Microscope photograph (4× objective) of a membrane that a urine sample was filtered through.
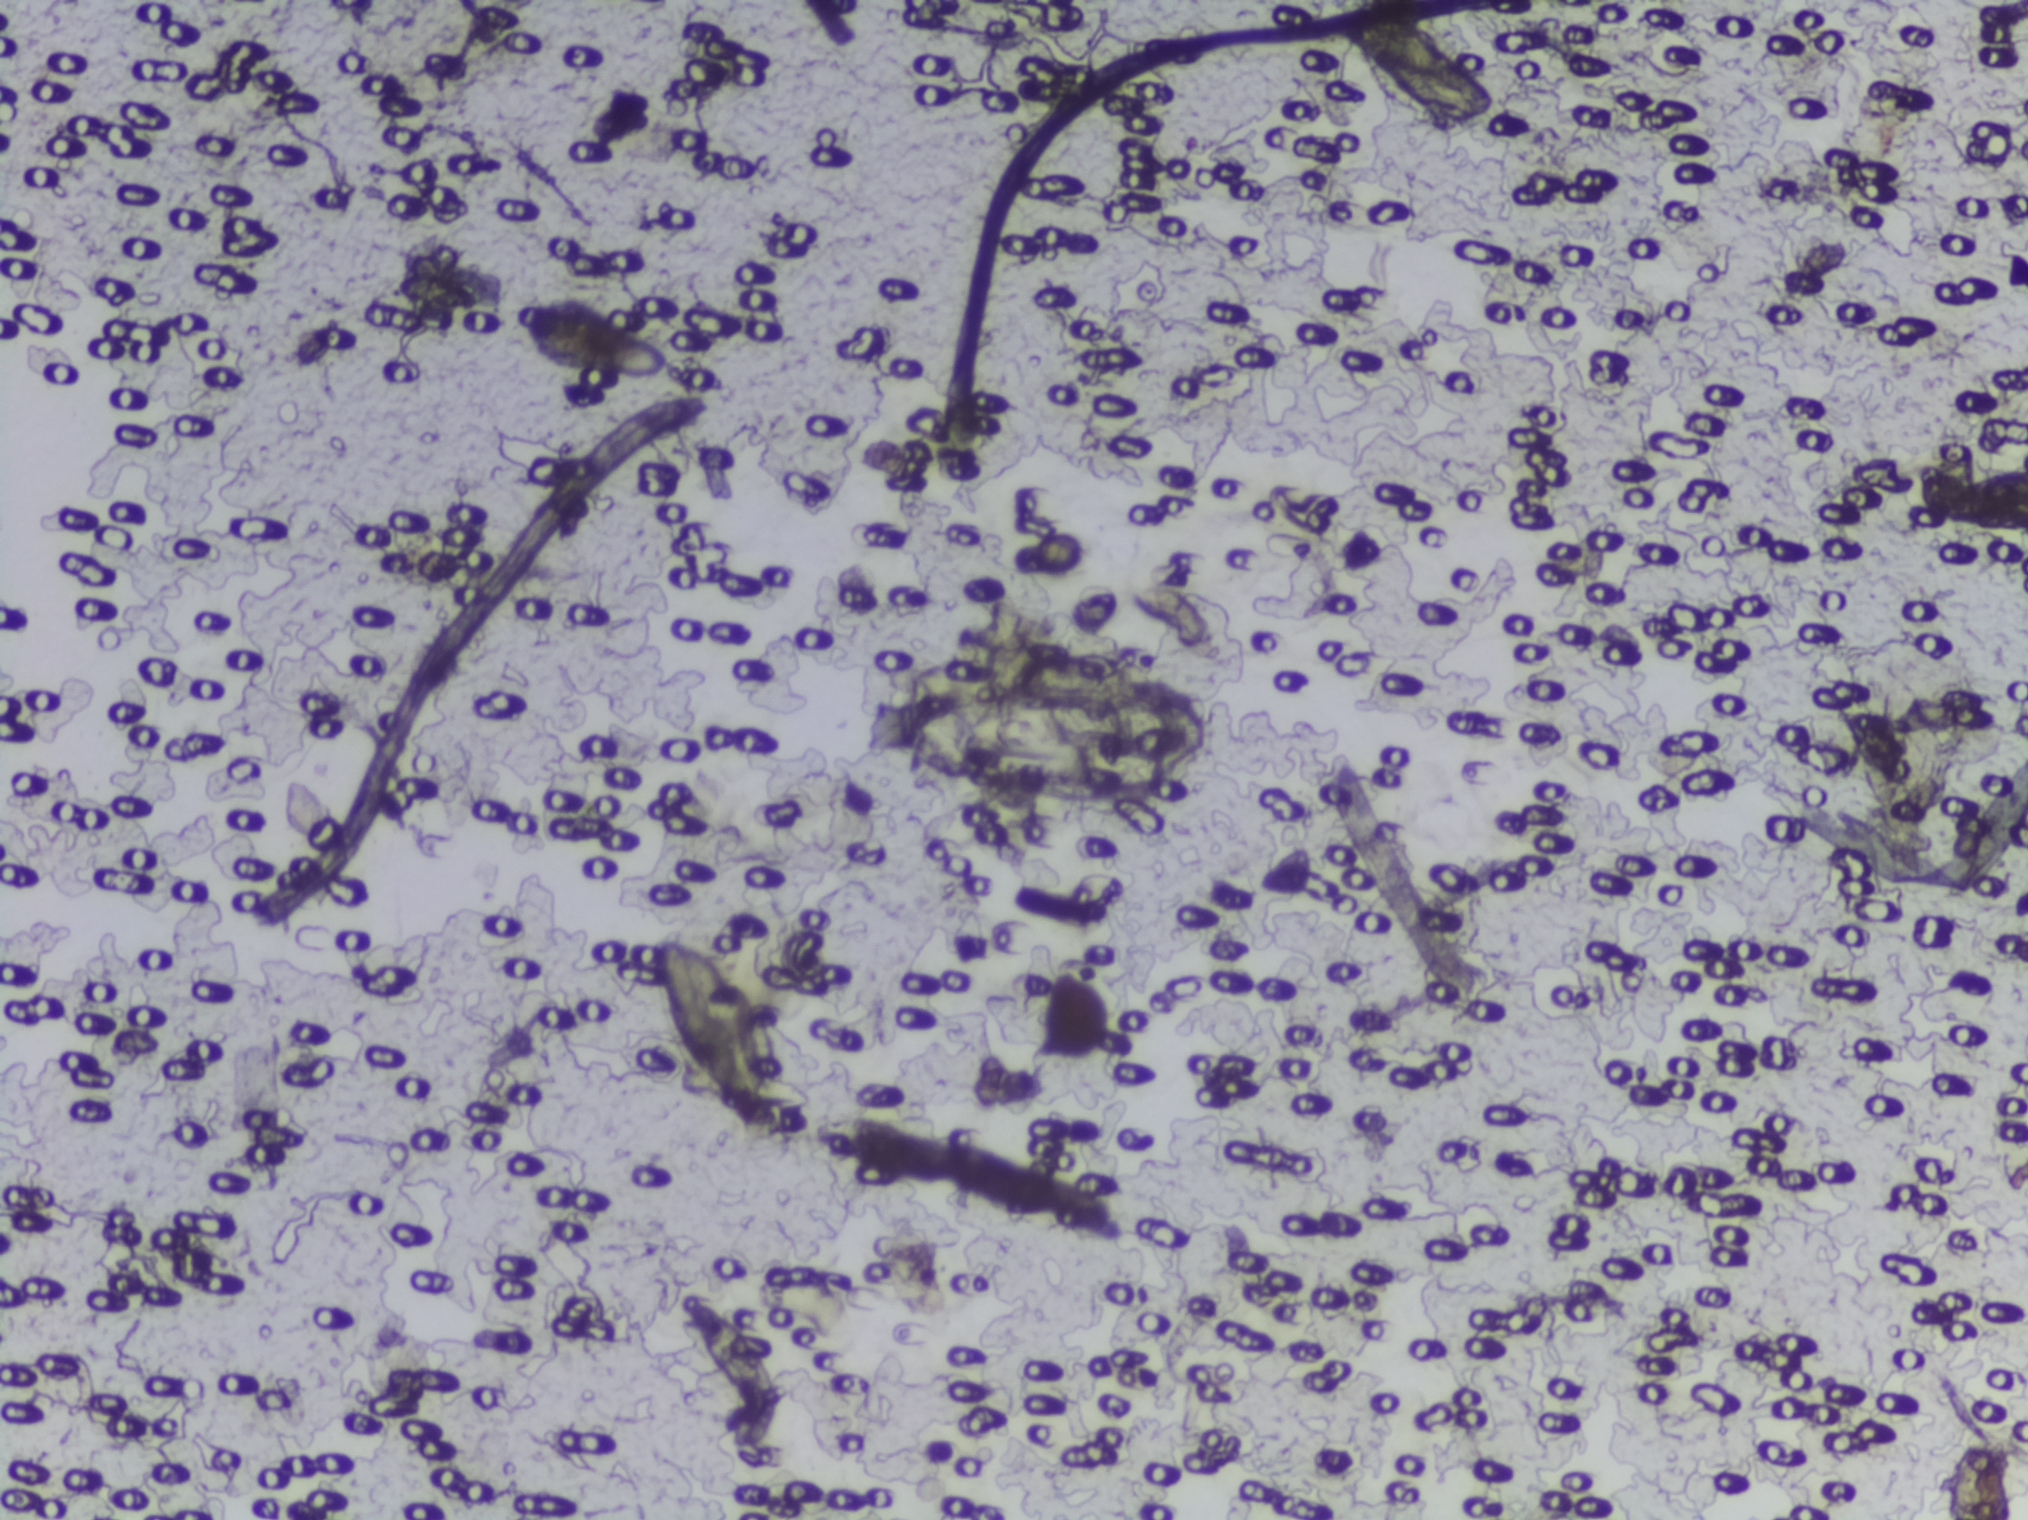
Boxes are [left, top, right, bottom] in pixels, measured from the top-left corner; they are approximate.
Three areas of this image are outlined as Schistosoma eggs, from left to right: [637, 911, 816, 1154]; [861, 636, 1227, 828] (eggs clustered together); [1327, 4, 1506, 124]. Eggs that touch can end up inside the same outlined area. Any one outlined egg may, rarely, be S. mansoni rather than S. haematobium.